Microscope photograph (4× objective) of a membrane that a urine sample was filtered through. The field of view is about 1.5 mm × 1.1 mm.
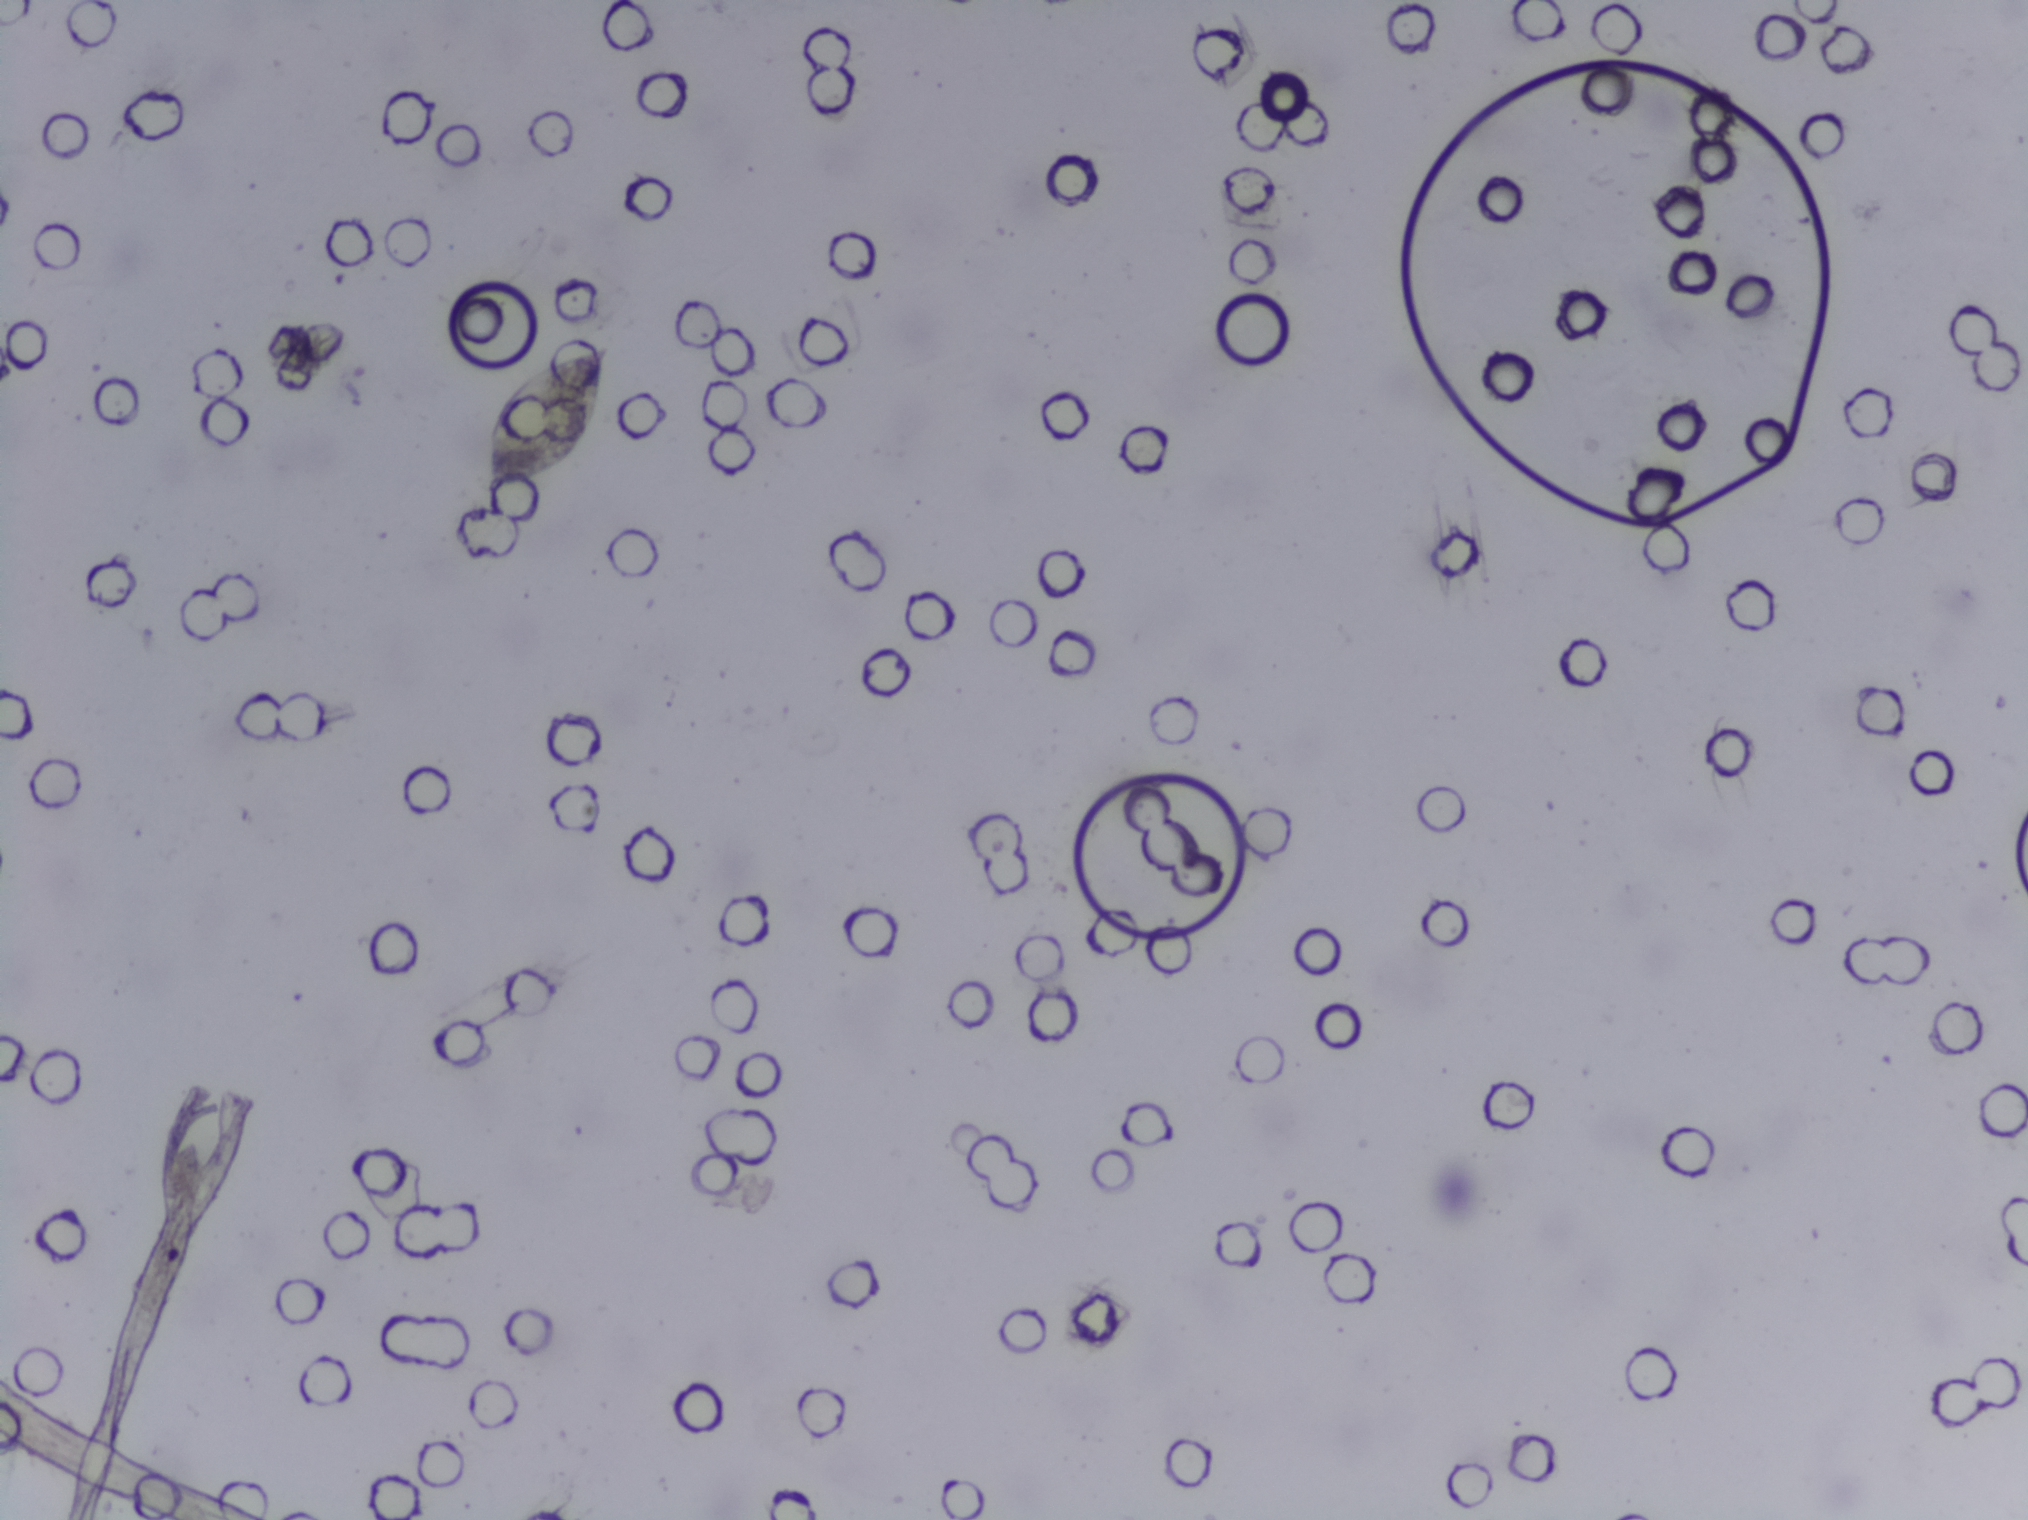
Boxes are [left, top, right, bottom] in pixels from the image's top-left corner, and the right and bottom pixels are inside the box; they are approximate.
{"schistosoma_egg_areas_xyxy_px": [[485, 344, 610, 497]]}
Eggs that touch can end up inside the same outlined area.